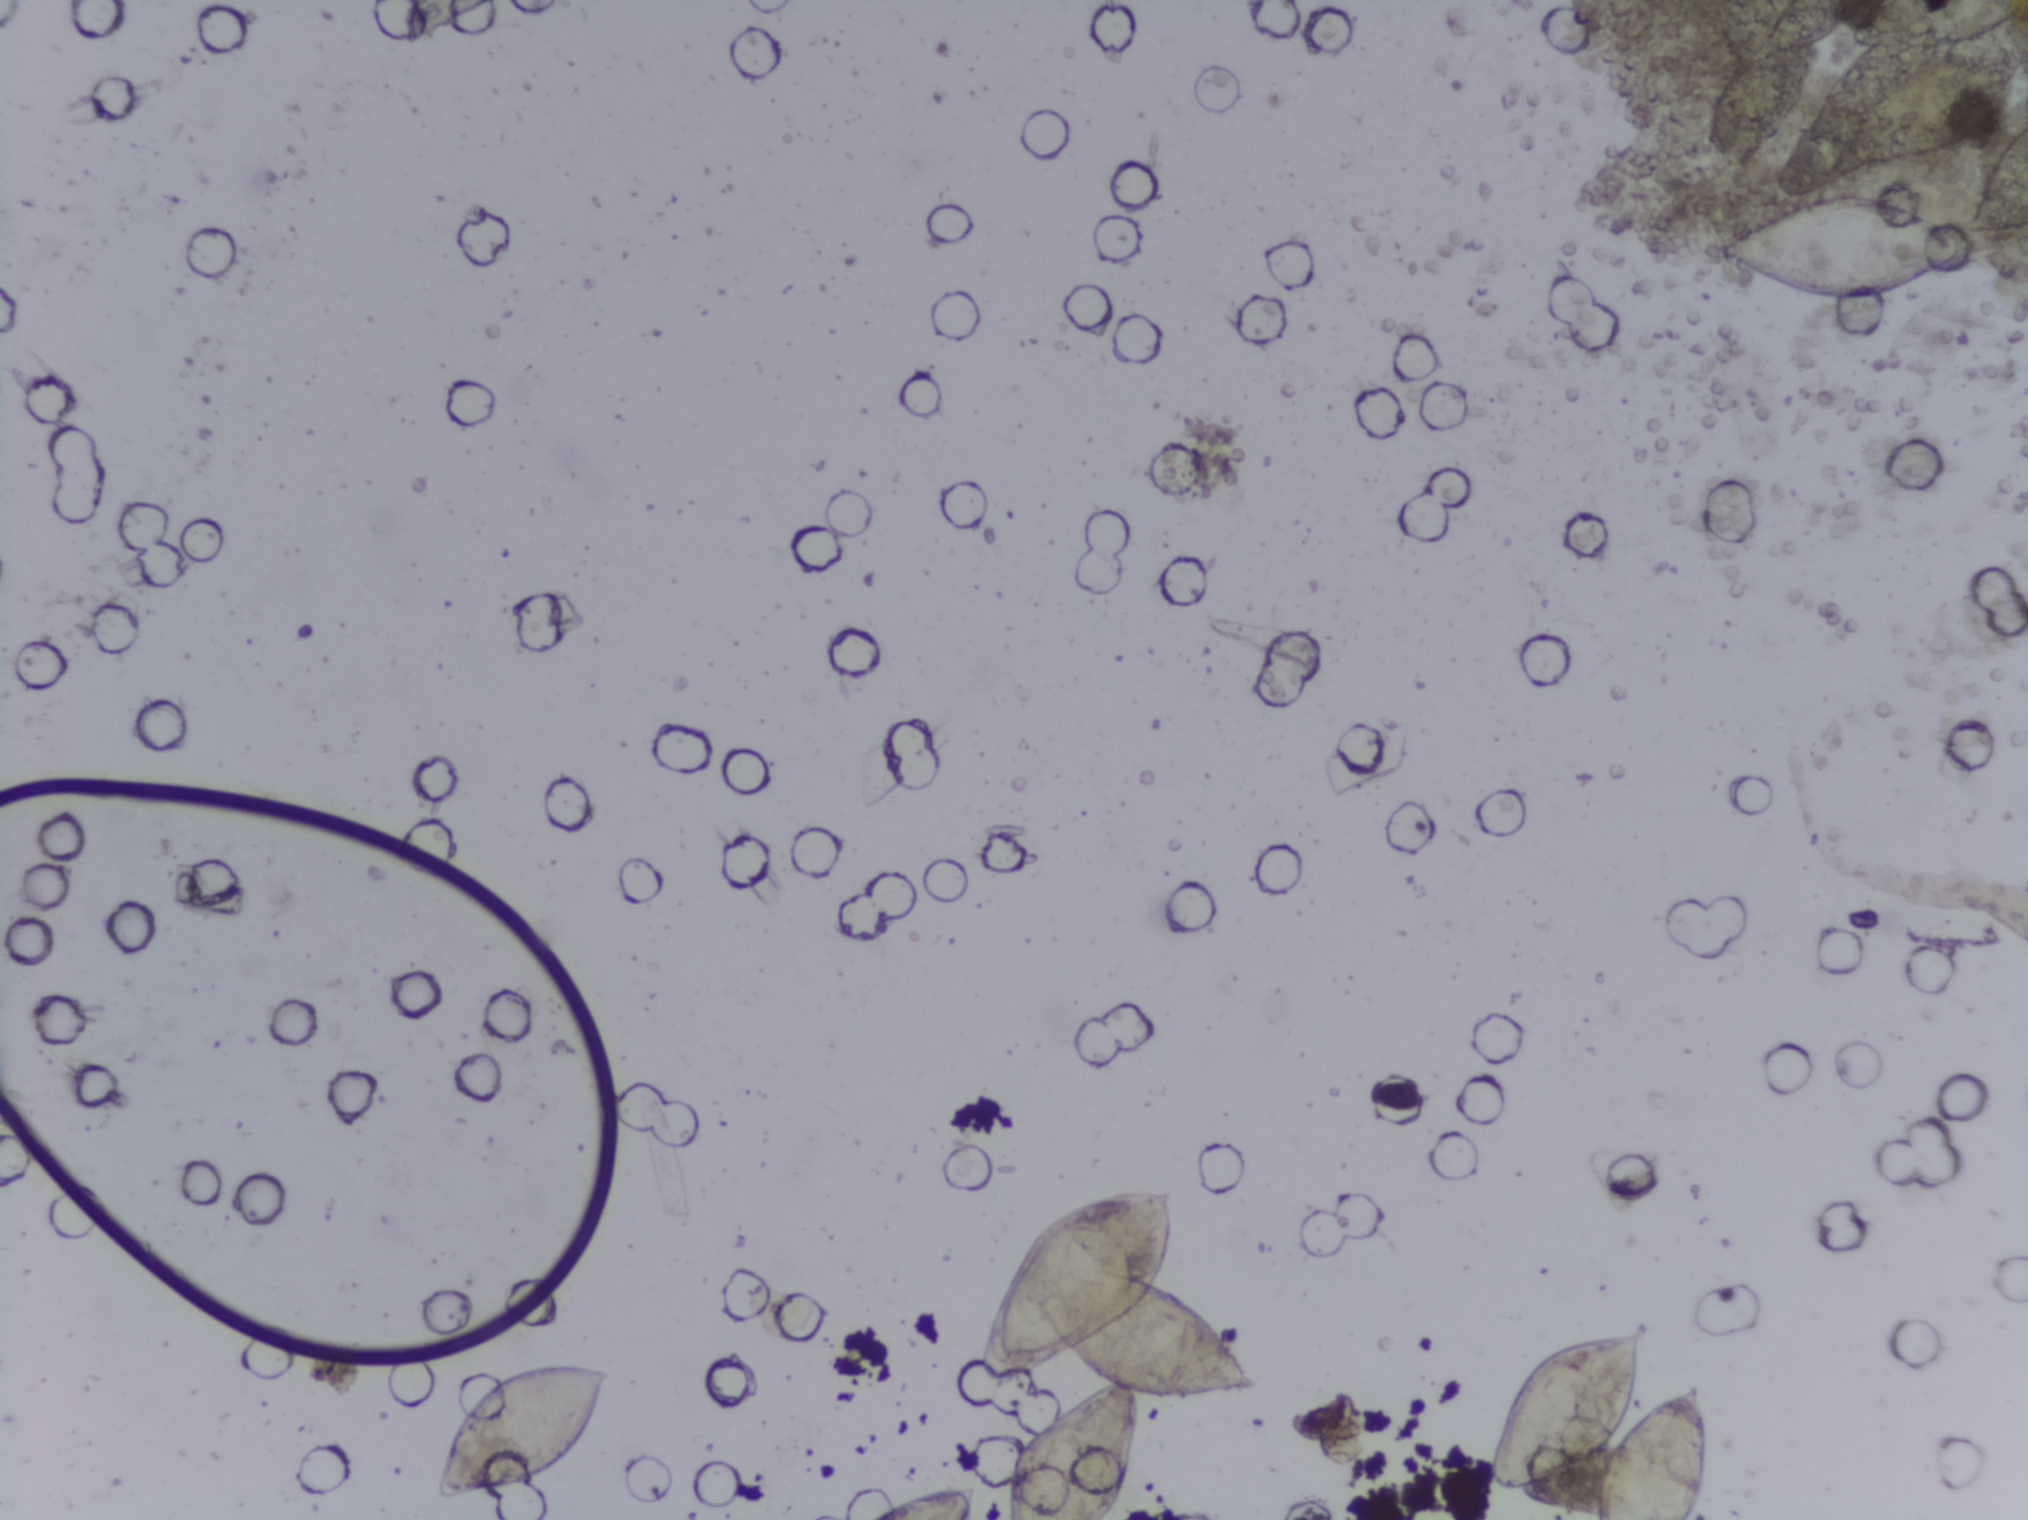
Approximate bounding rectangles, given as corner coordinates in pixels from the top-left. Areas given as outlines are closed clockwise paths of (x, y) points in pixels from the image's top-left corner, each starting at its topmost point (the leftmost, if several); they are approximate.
Schistosoma egg areas, outlined: box (x1=421, y1=1357, x2=614, y2=1504); box (x1=870, y1=1481, x2=977, y2=1519) (reaching the bottom edge of the frame); box (x1=971, y1=1185, x2=1256, y2=1519) (a cluster of eggs; reaching the bottom edge of the frame); box (x1=1480, y1=1311, x2=1710, y2=1519) (reaching the bottom edge of the frame); box (x1=1706, y1=0, x2=1857, y2=163) (reaching the top edge of the frame); outline (2027, 111), (2027, 232), (1972, 232), (1970, 254), (1900, 296), (1869, 305), (1803, 300), (1716, 259), (1714, 243), (1723, 233), (1772, 206), (1828, 190), (1910, 198), (1962, 219), (1992, 150) (reaching the right edge of the frame); box (x1=1836, y1=58, x2=2027, y2=167) (reaching the right edge of the frame); box (x1=1852, y1=0, x2=2027, y2=50) (reaching the top and right edges of the frame). Marked pixels, not the boxes and the outline around them: about 5.4% of the image. An outlined area can hold more than one egg.
Microscope photograph (4× objective) of a membrane that a urine sample was filtered through.